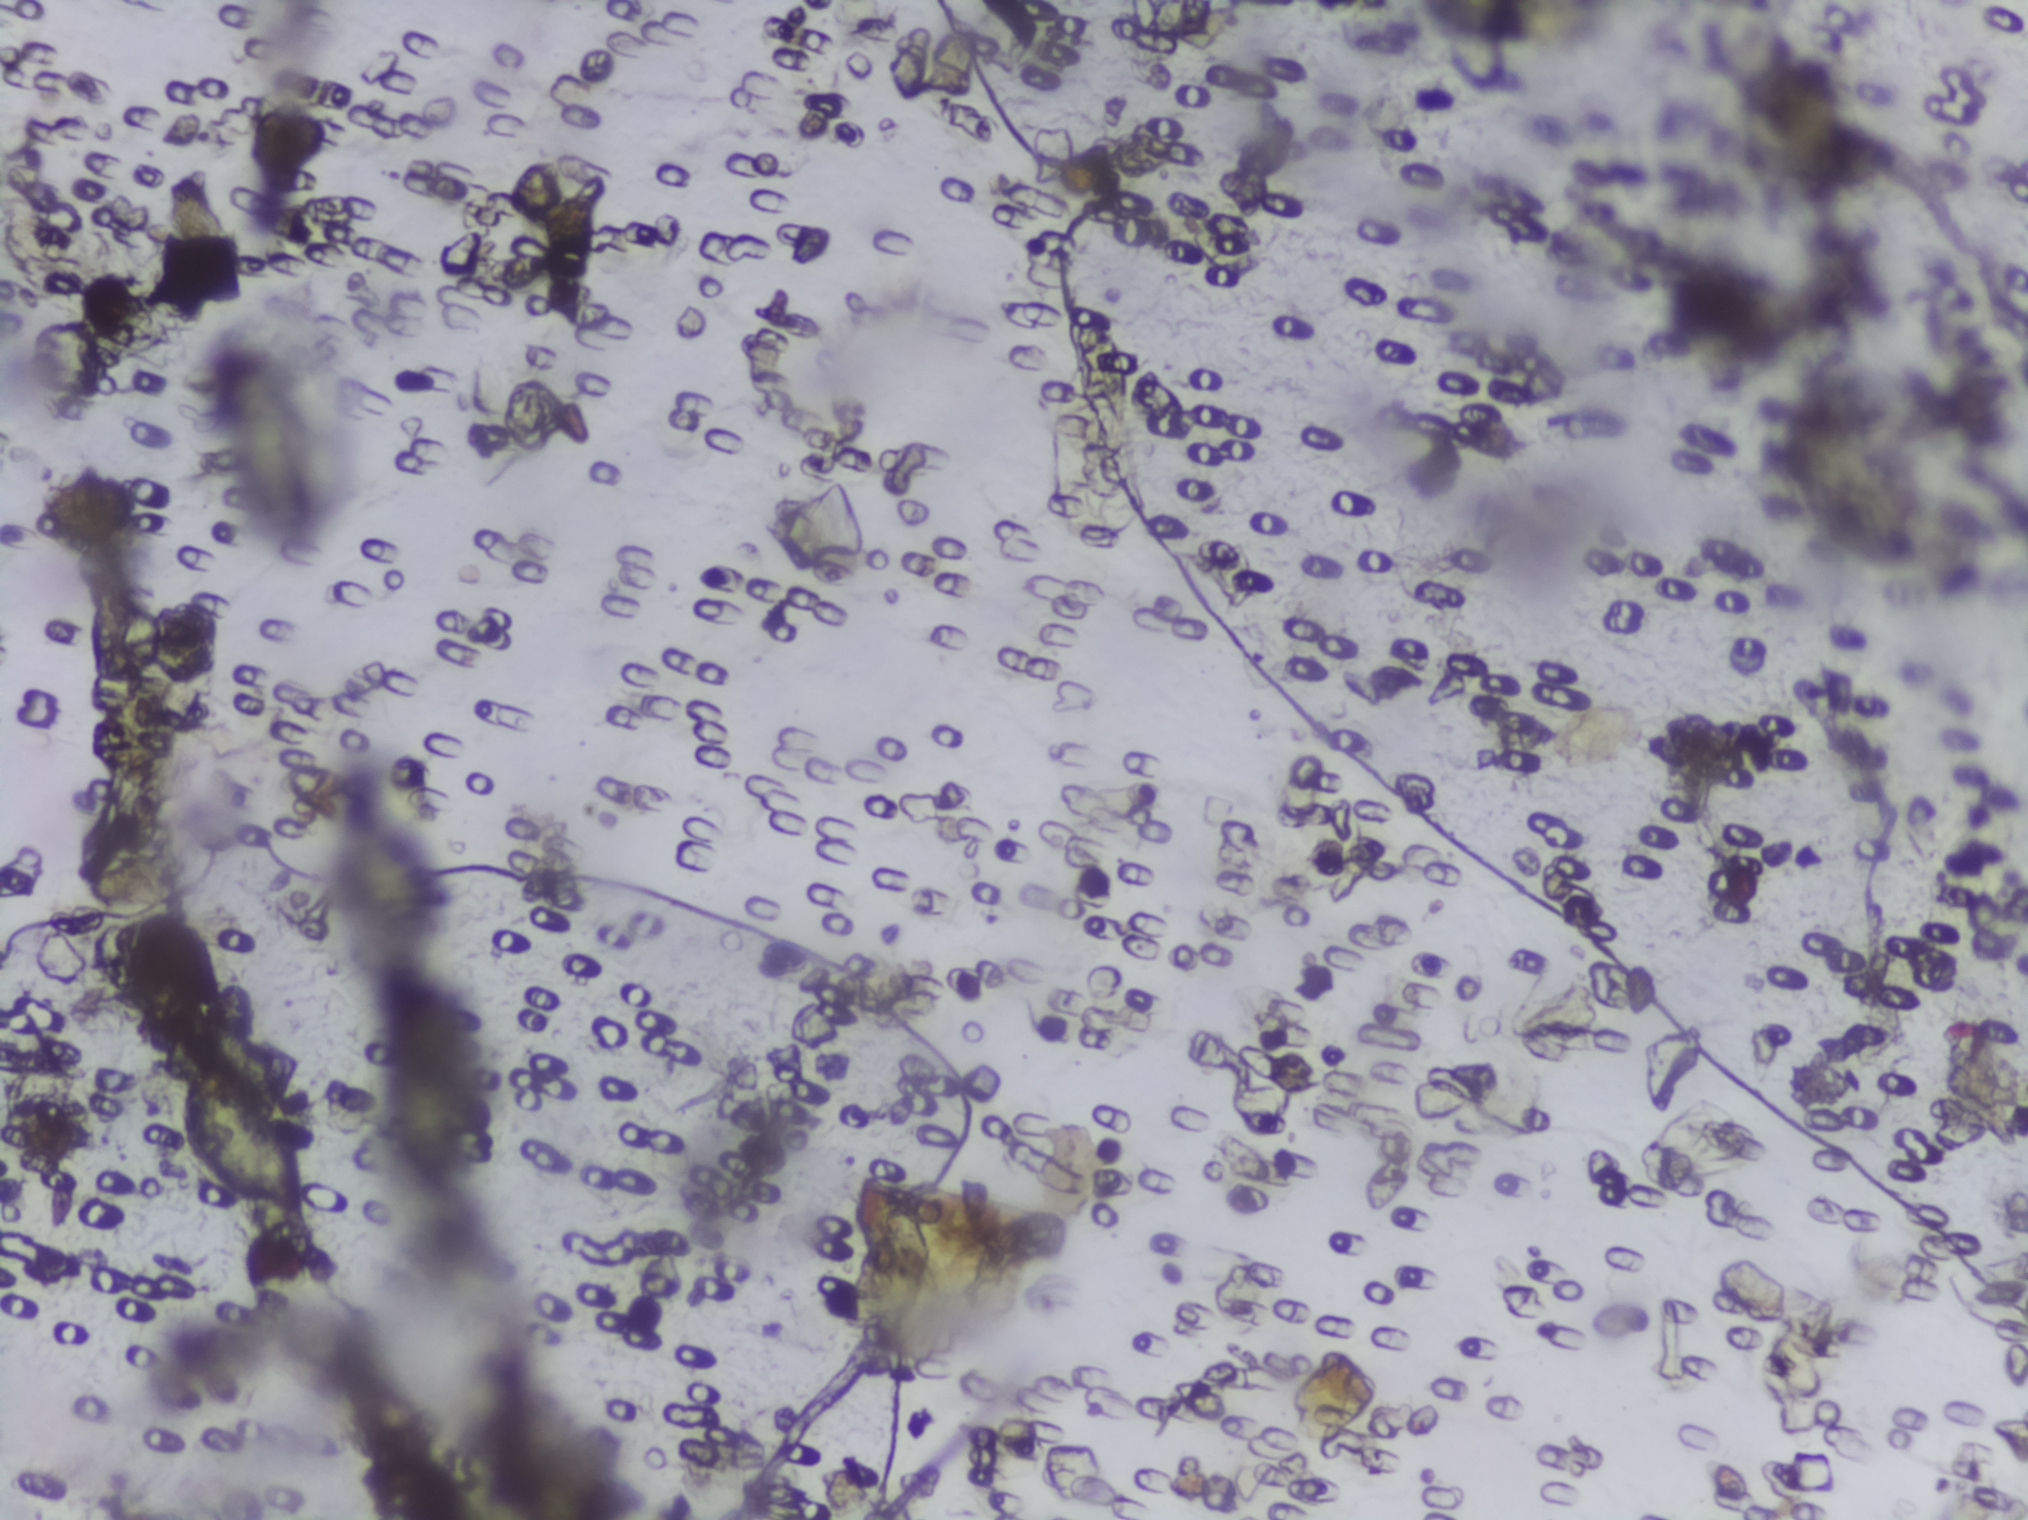
Photograph from an automated digital microscope: urine filter membrane, 4× objective.
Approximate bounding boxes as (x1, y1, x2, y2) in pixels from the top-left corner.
Schistosoma eggs, outlined areas: (164, 1038, 311, 1227). Eggs that touch can end up inside the same outlined area.